Urine filter membrane photographed through a 4× microscope objective. The image covers about 1.5 × 1.1 mm of the membrane.
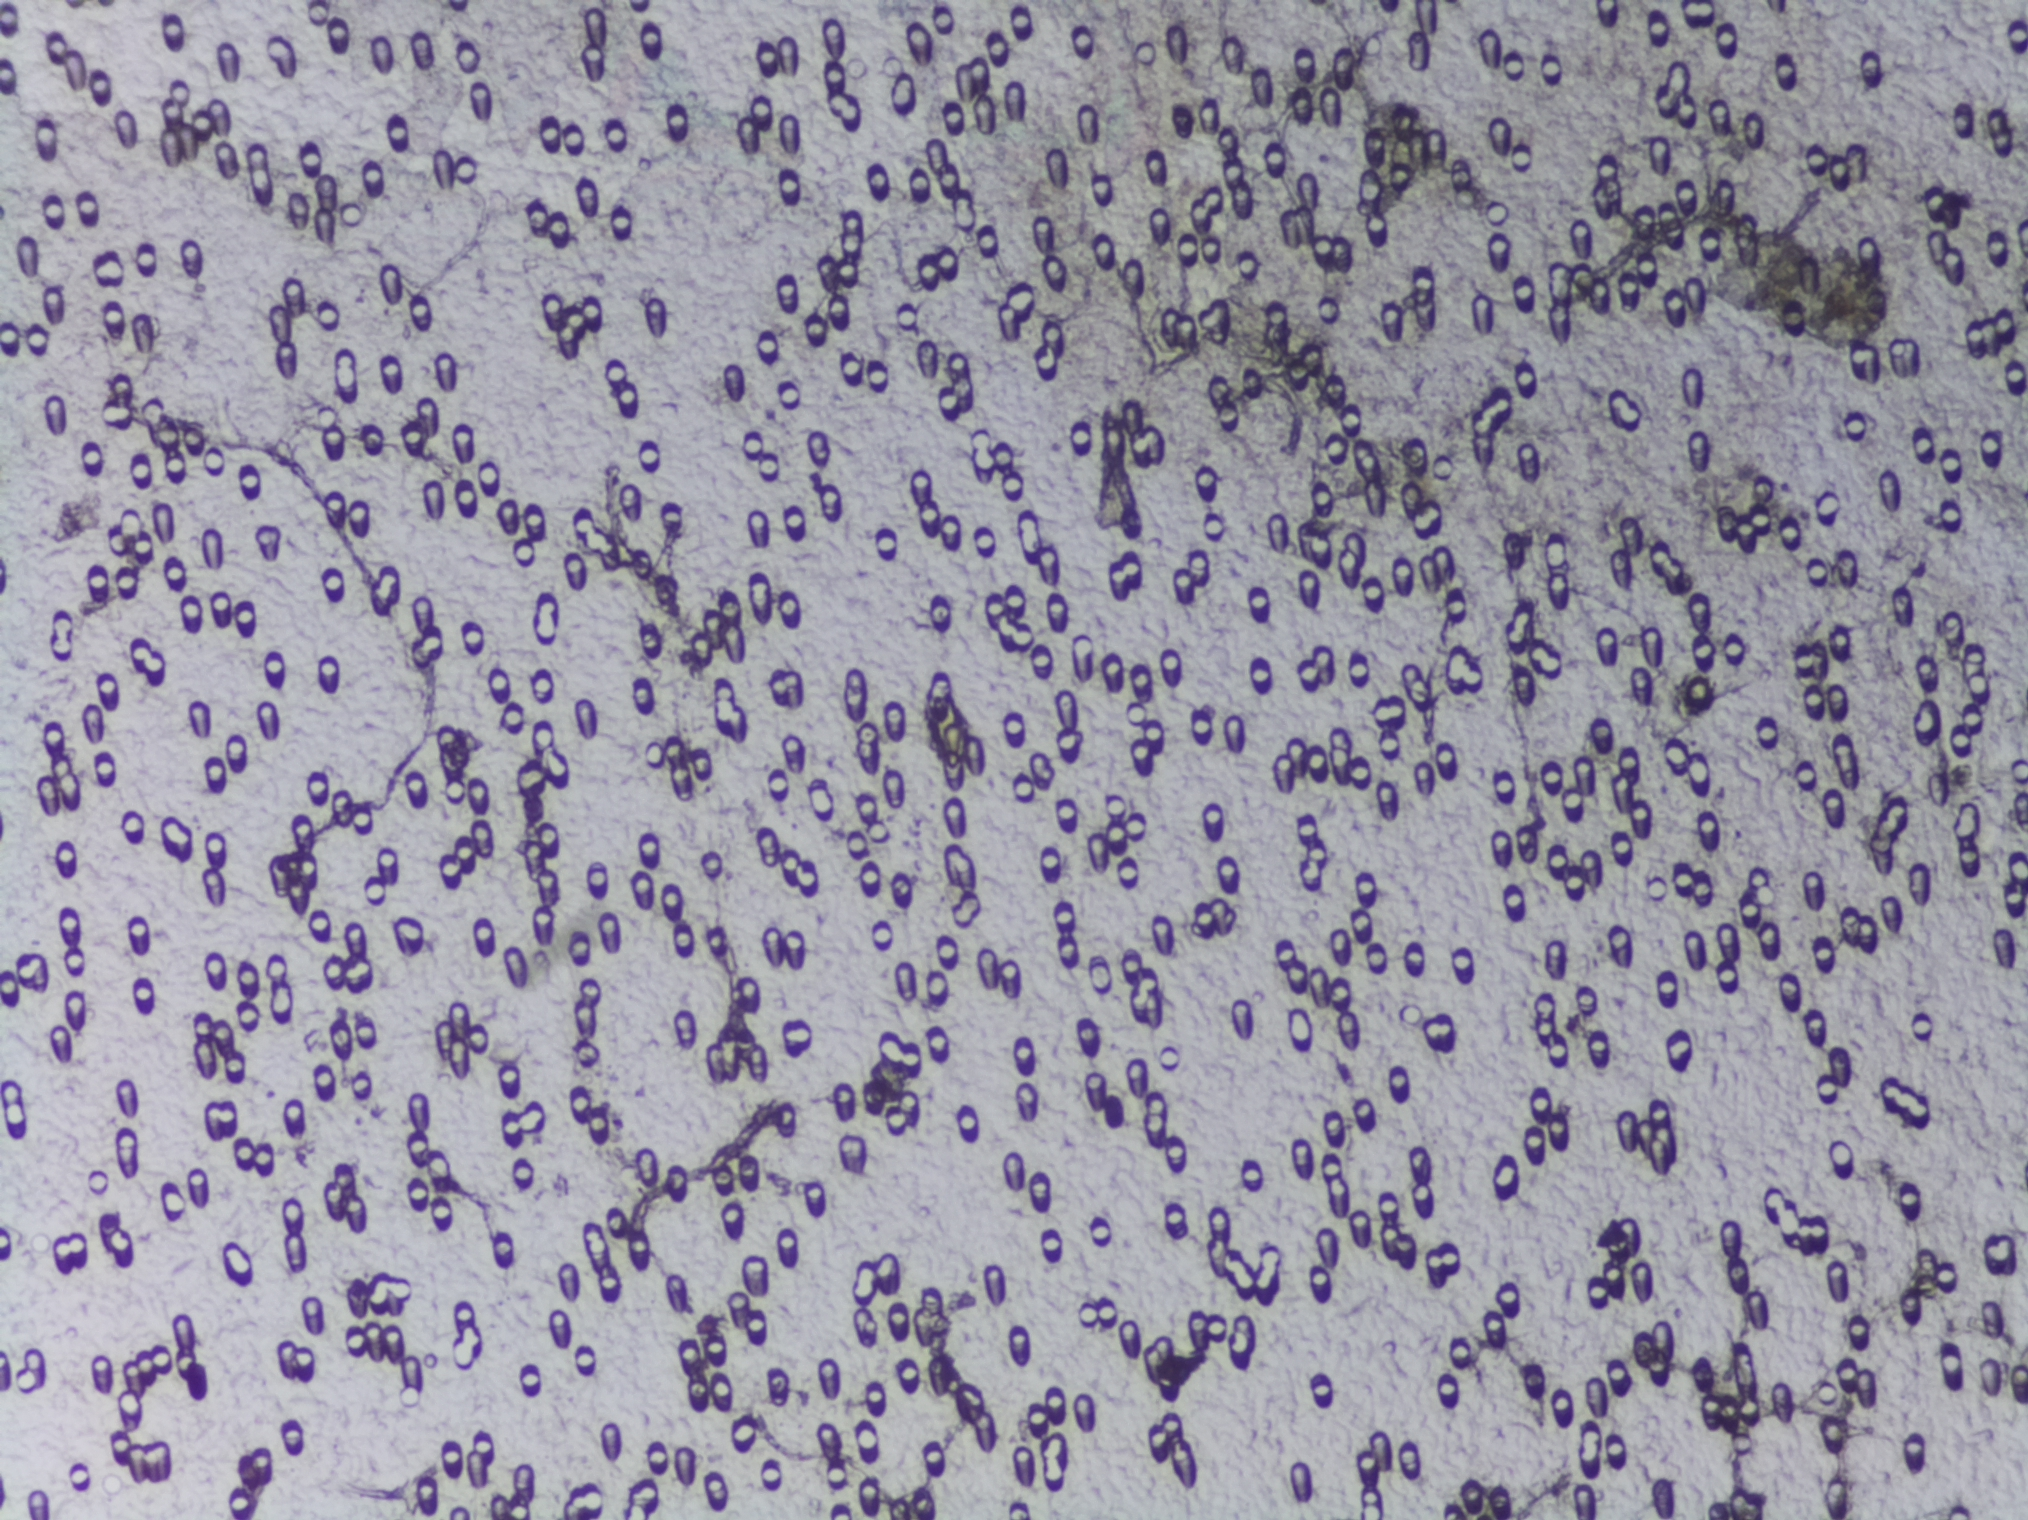
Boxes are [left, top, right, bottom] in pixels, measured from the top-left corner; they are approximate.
The expert annotation marks no Schistosoma egg in this field of view.